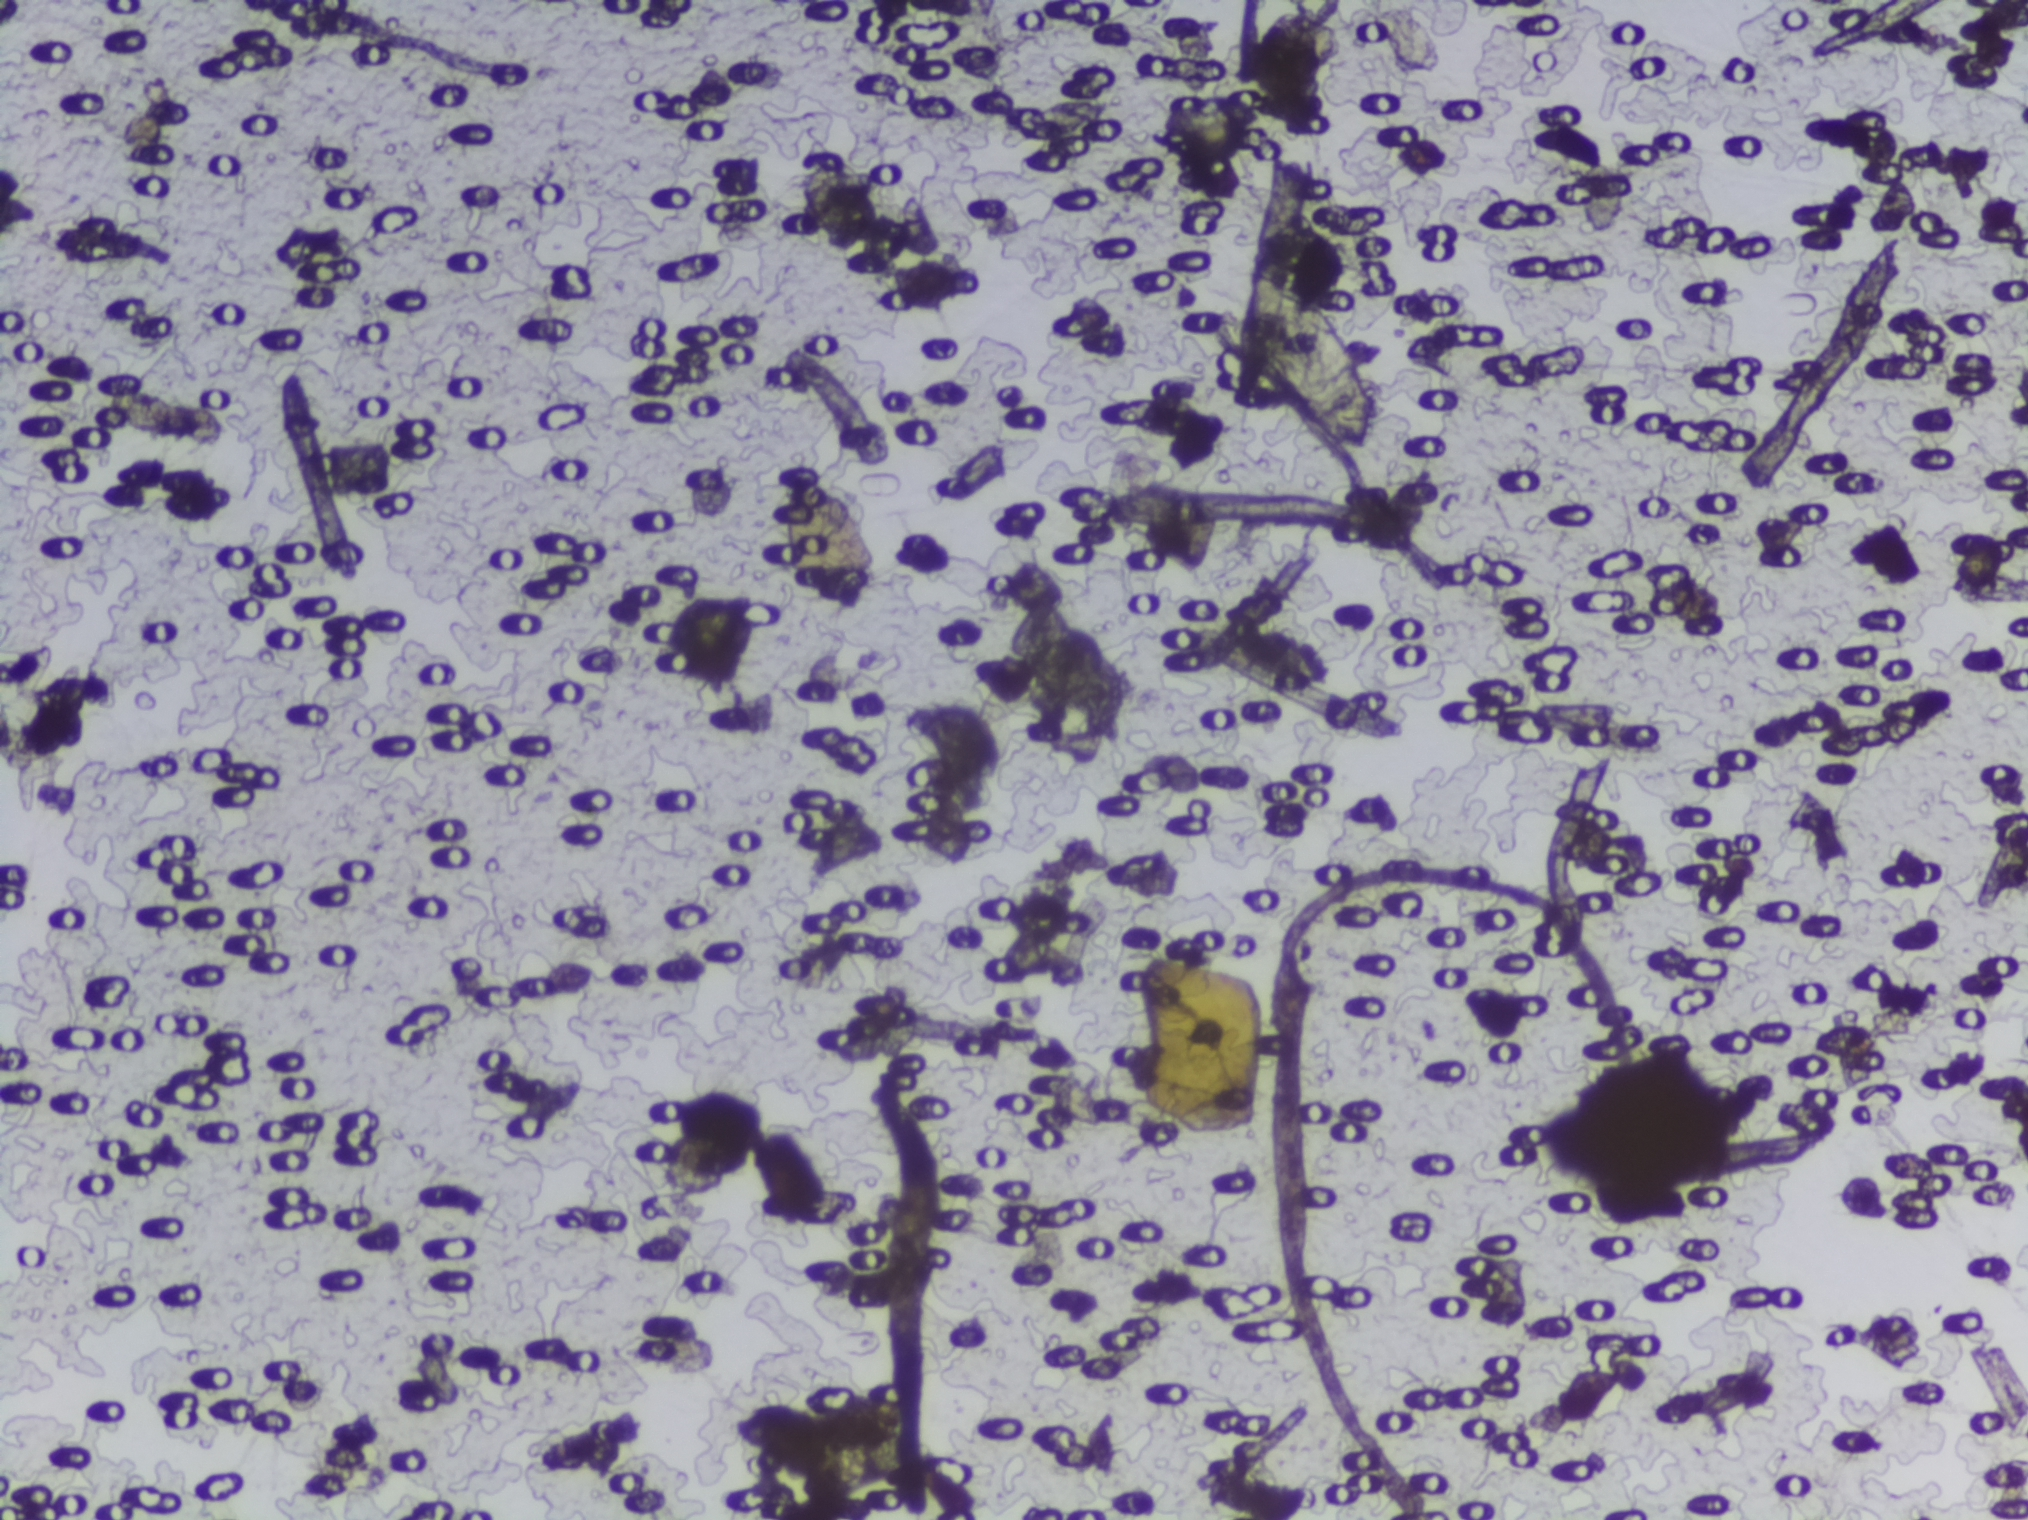
Urine filtration membrane under a 4× objective, photographed by an automated digital microscope. Field of view: about 1.5 mm wide and 1.1 mm high.
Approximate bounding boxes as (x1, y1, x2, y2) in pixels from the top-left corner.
Findings: one area outlined as Schistosoma eggs. Location: (1227, 258, 1374, 448). A single outlined area may contain several eggs.